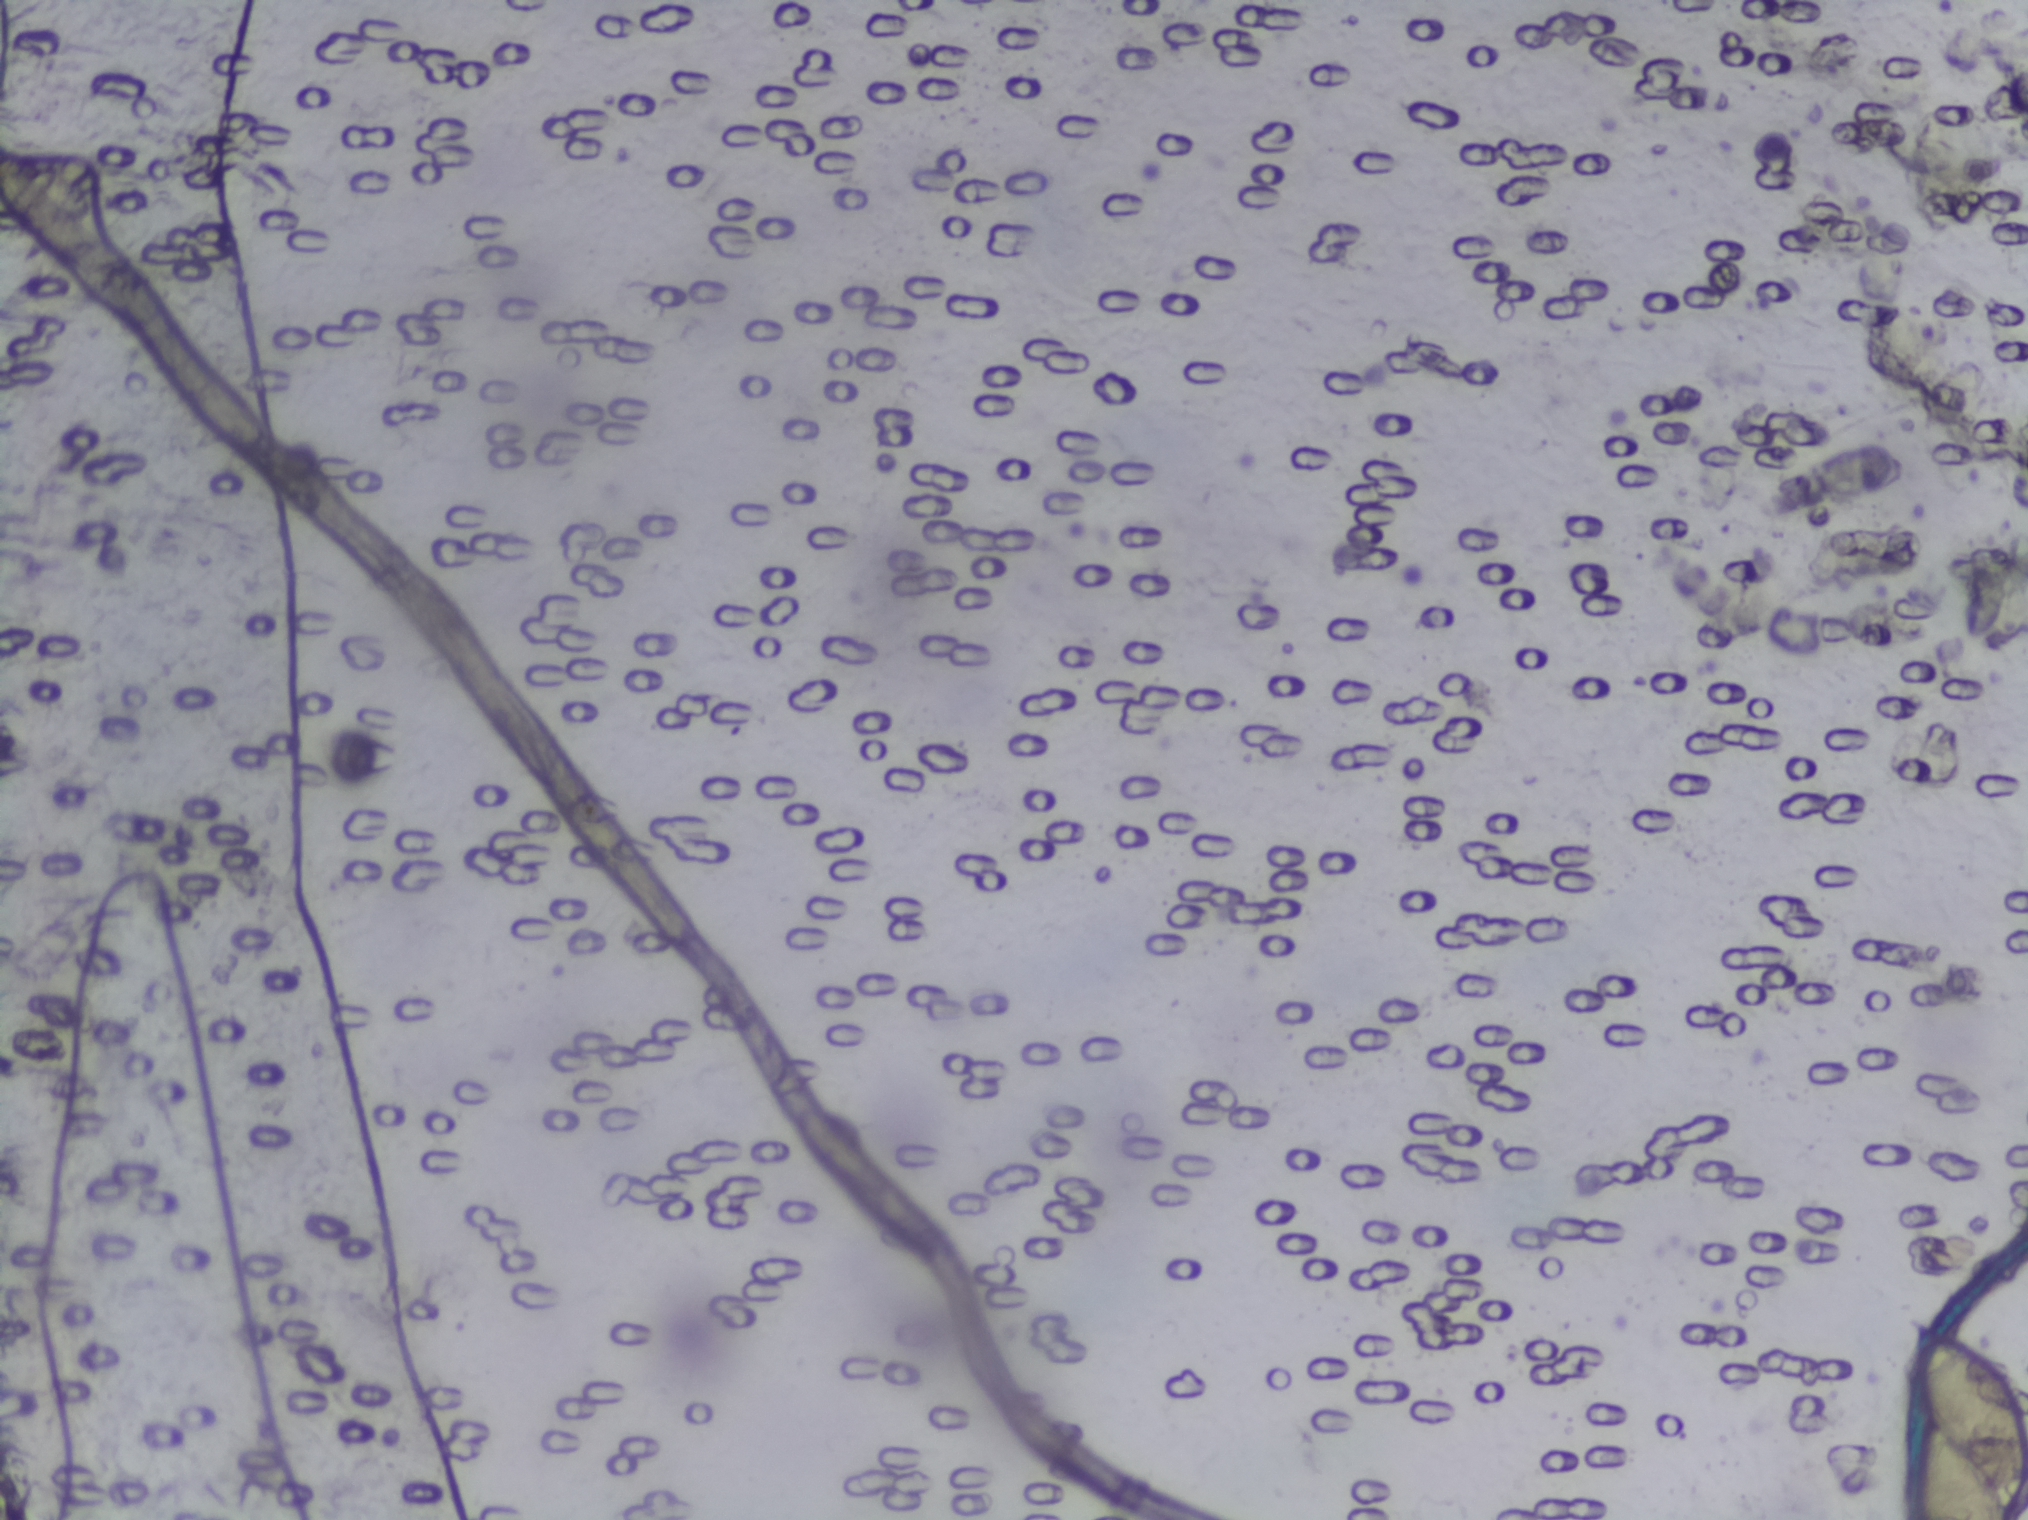
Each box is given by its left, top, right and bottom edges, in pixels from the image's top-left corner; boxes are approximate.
Findings: one area outlined as Schistosoma eggs. Location: (left=1899, top=1298, right=2027, bottom=1519) (reaching the right and bottom edges of the frame). A single outlined area may contain several eggs.
Urine filtration membrane under a 4× objective, photographed by an automated digital microscope.